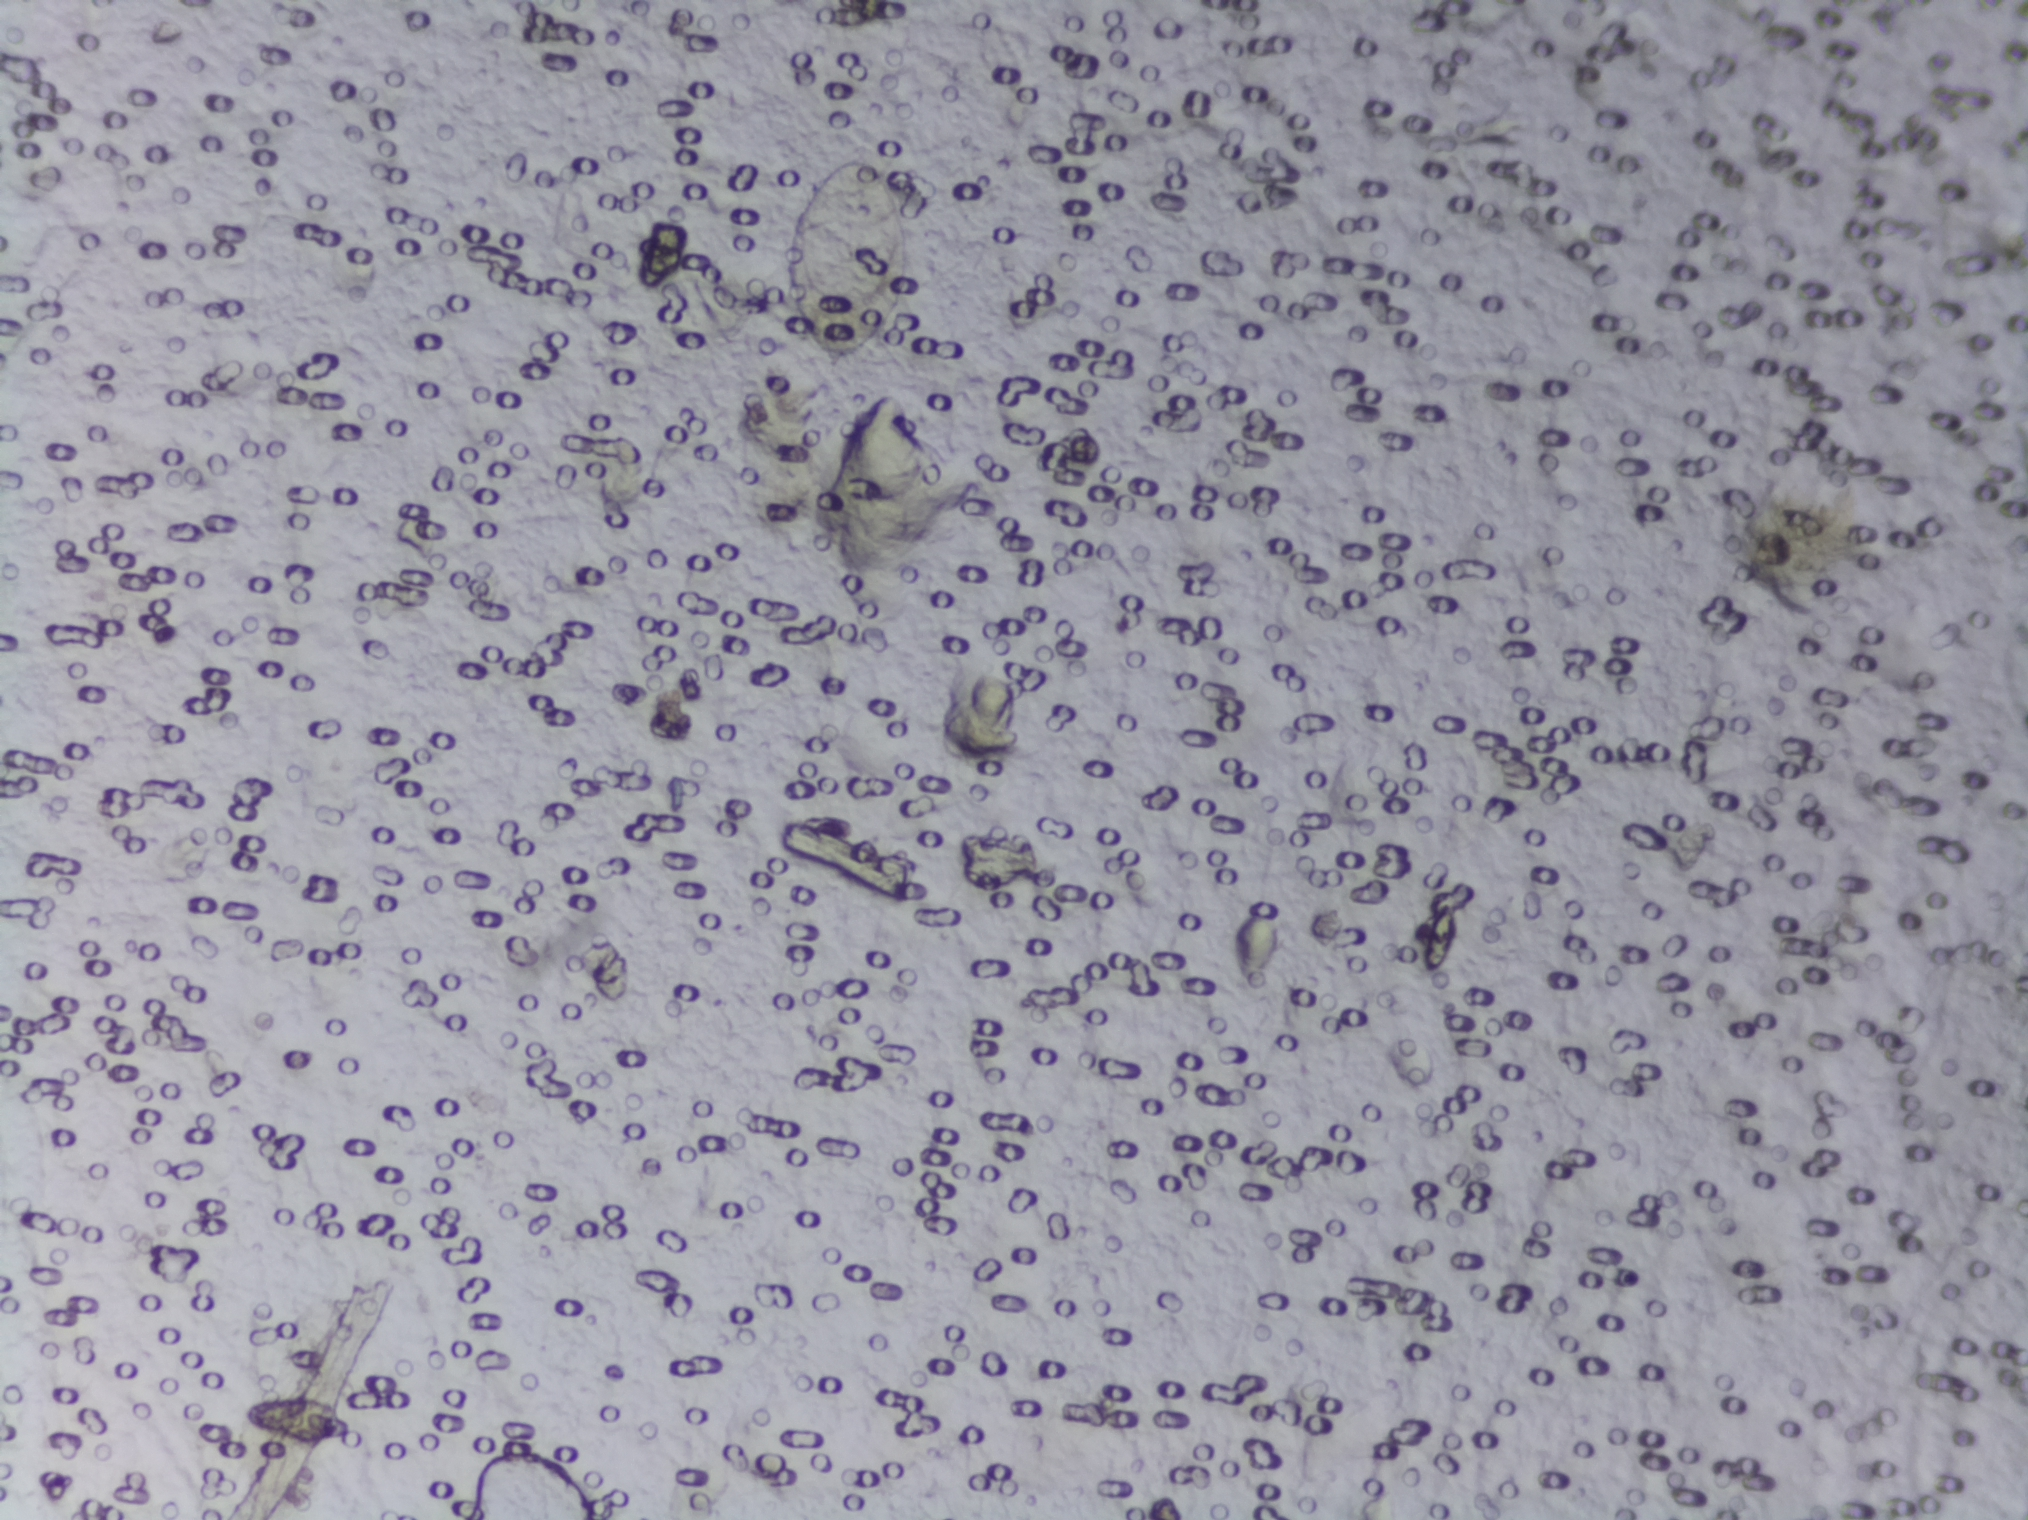
One field of view of a urine filter membrane, 4× objective, 2028 × 1520 pixels. The field of view is about 1.5 mm × 1.1 mm.
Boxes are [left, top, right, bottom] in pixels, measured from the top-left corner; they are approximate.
One area of this image is outlined as Schistosoma eggs: [783, 159, 911, 370]. An outlined area can hold more than one egg.